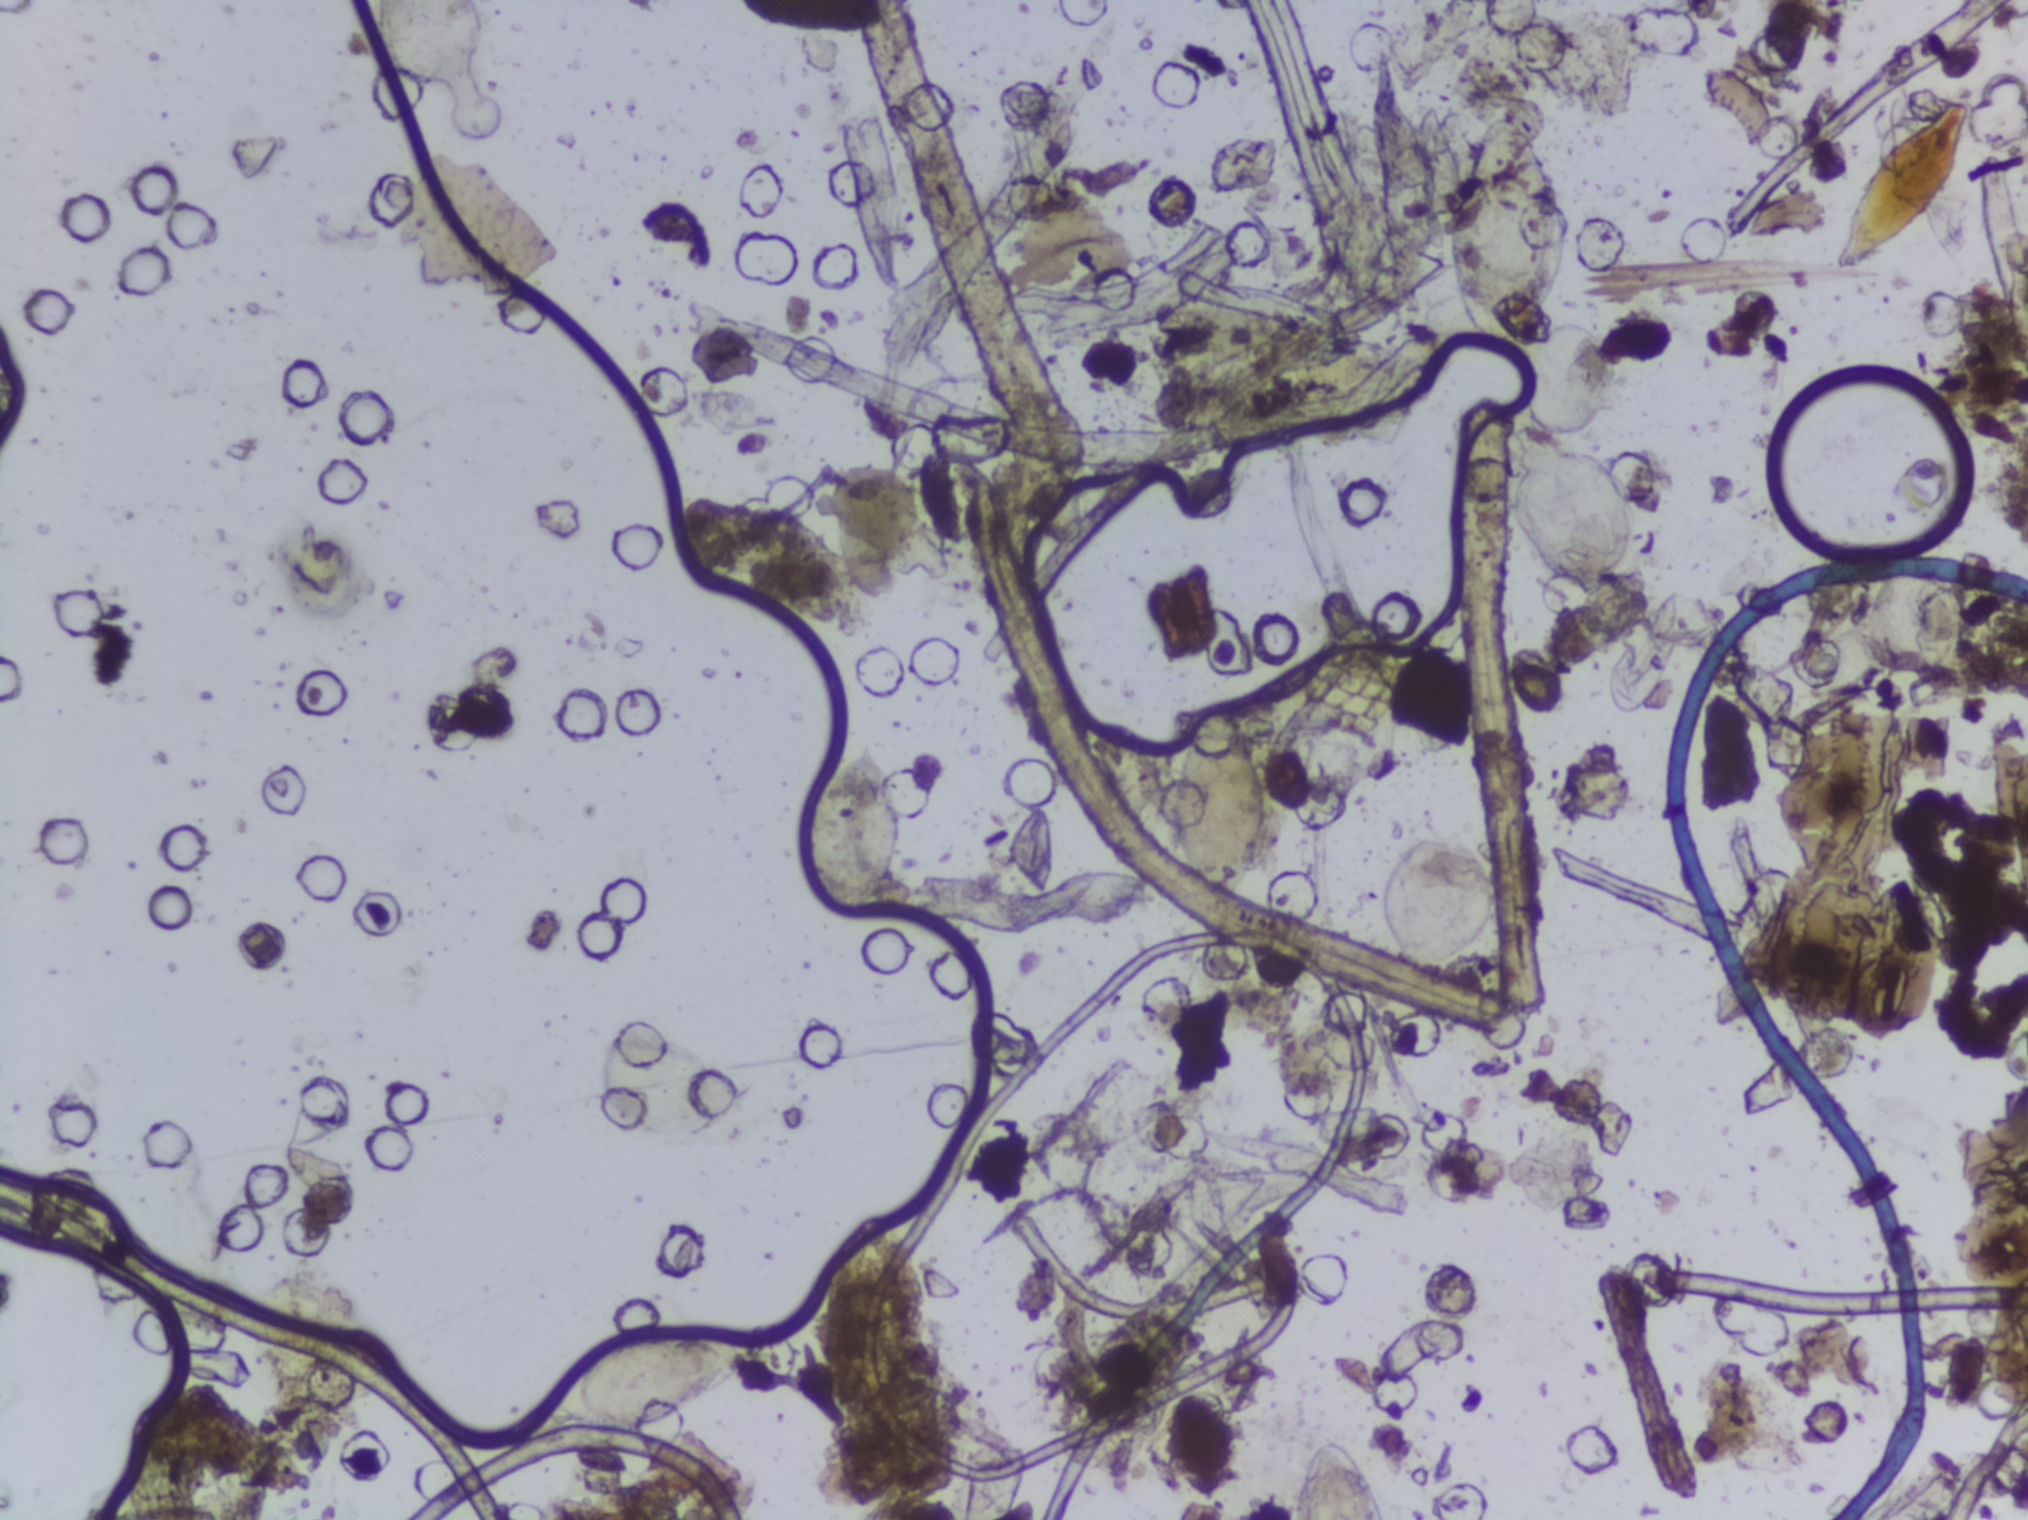
Photograph from an automated digital microscope: urine filter membrane, 4× objective.
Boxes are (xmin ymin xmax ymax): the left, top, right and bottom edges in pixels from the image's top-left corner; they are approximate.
Schistosoma egg areas, outlined: (xmin=558 ymin=1330 xmax=742 ymax=1434); (xmin=798 ymin=738 xmax=908 ymax=922); (xmin=1166 ymin=703 xmax=1265 ymax=902); (xmin=1291 ymin=1436 xmax=1387 ymax=1519) (reaching the bottom edge of the frame); (xmin=1441 ymin=111 xmax=1564 ymax=352); (xmin=1607 ymin=593 xmax=1693 ymax=716). About 2.5% of the image's pixels are marked (the marked pixels themselves, not the boxes around them). Eggs that touch can end up inside the same outlined area.